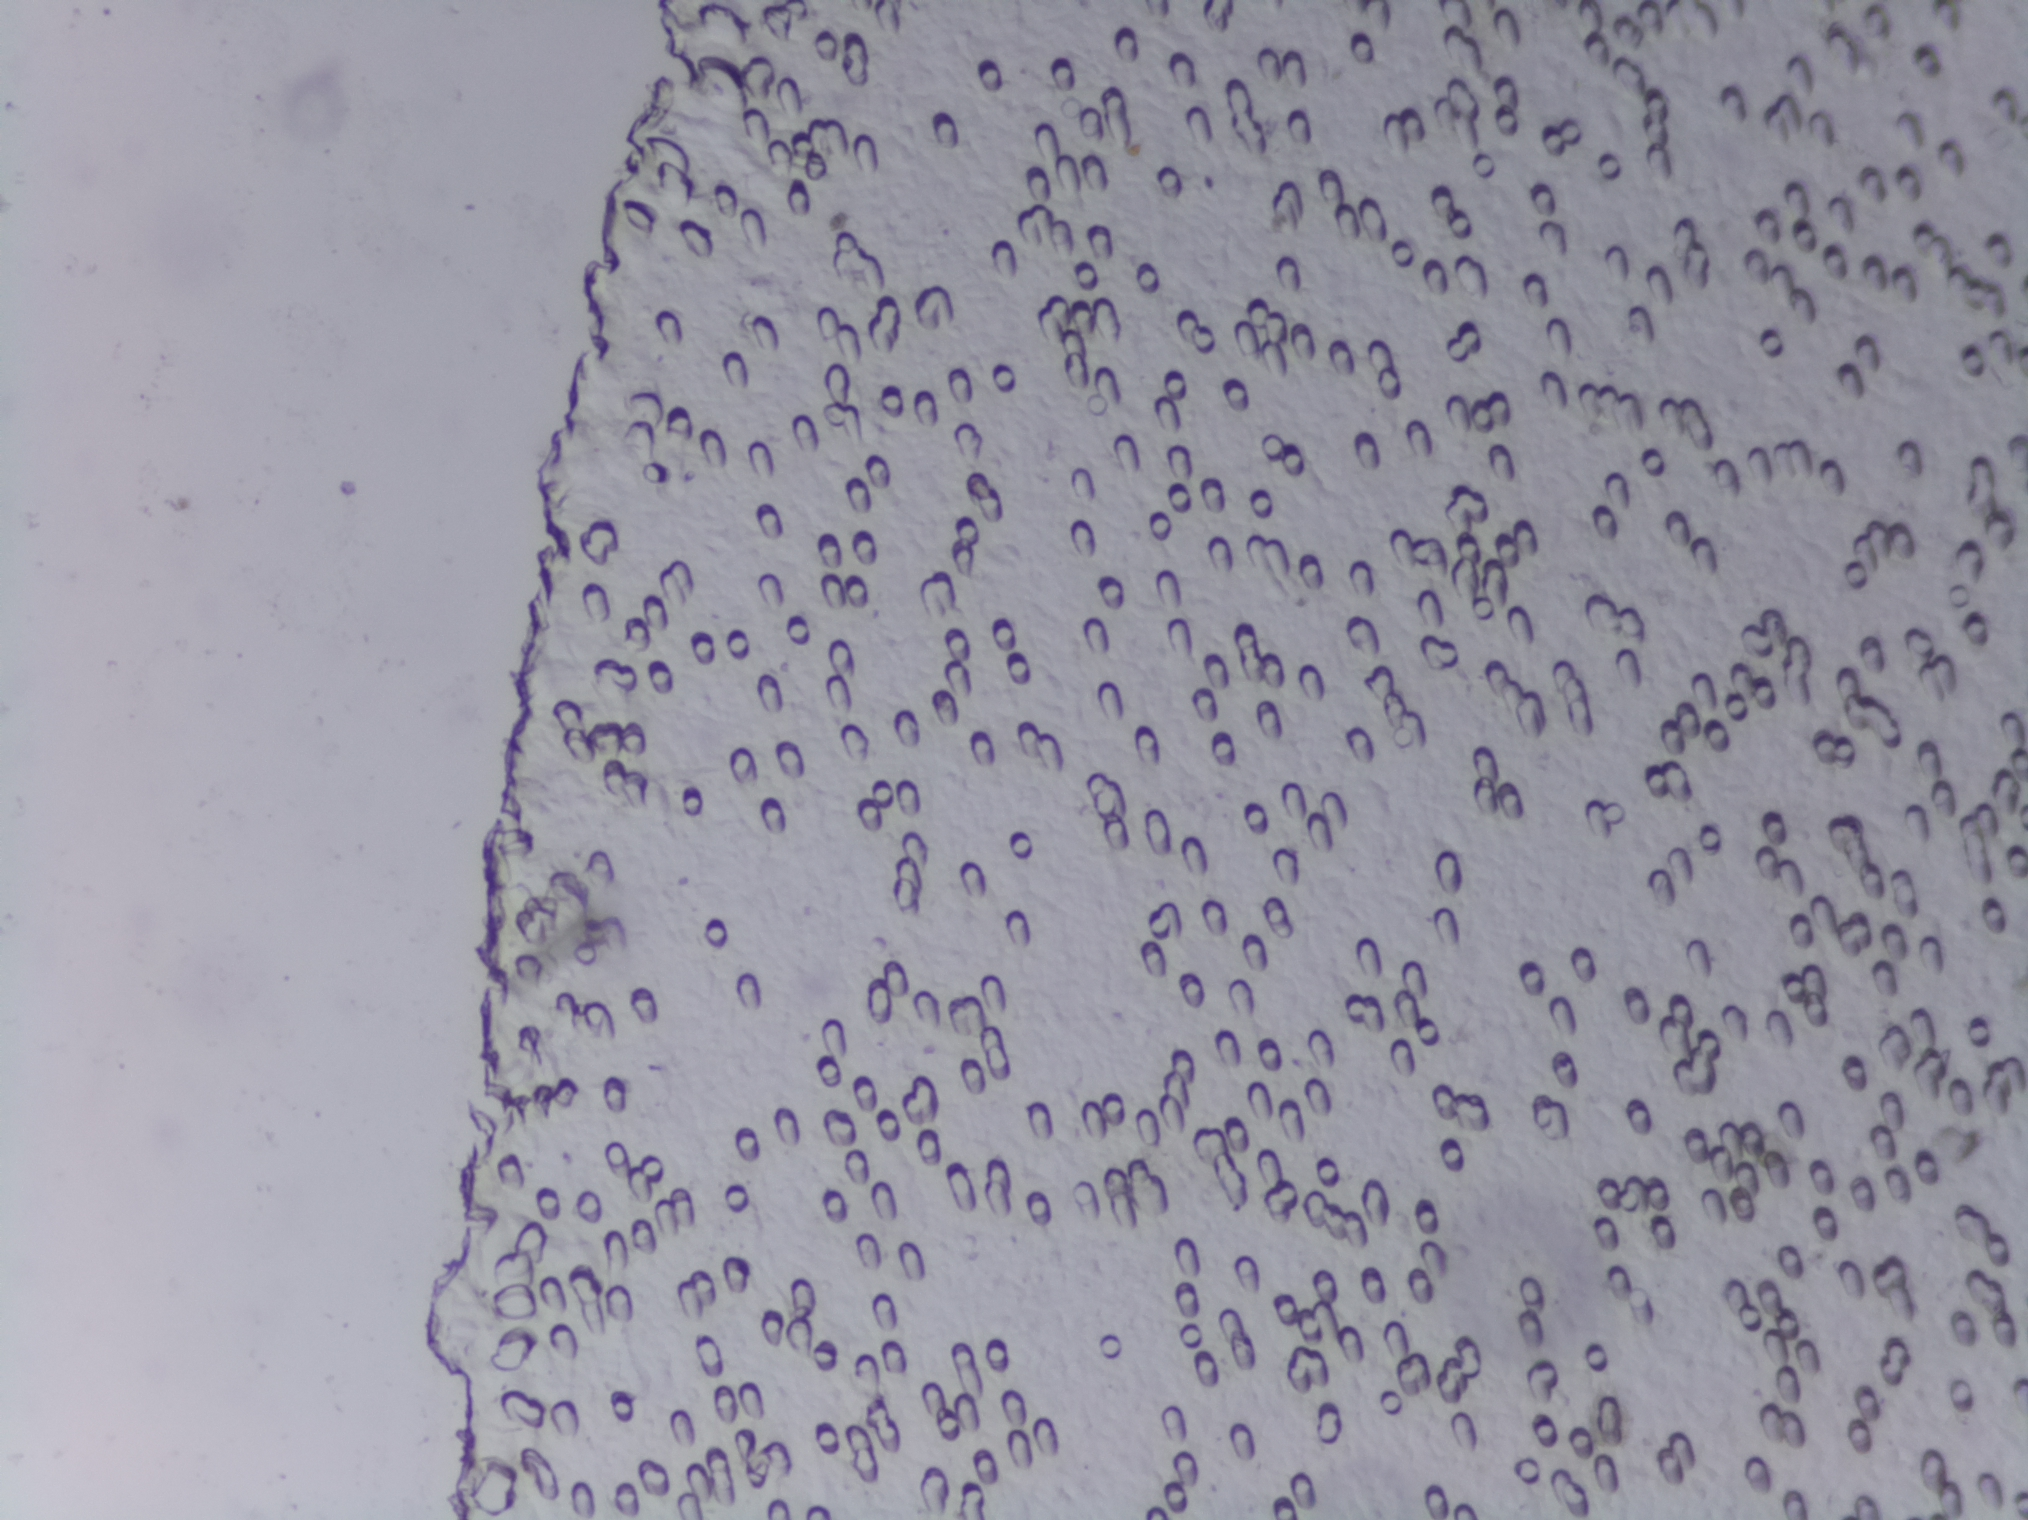
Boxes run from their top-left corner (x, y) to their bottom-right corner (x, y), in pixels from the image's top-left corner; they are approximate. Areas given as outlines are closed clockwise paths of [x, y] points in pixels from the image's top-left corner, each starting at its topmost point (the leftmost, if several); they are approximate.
Schistosoma eggs: none outlined.
Urine filtration membrane under a 4× objective, photographed by an automated digital microscope.